Photograph from an automated digital microscope: urine filter membrane, 4× objective.
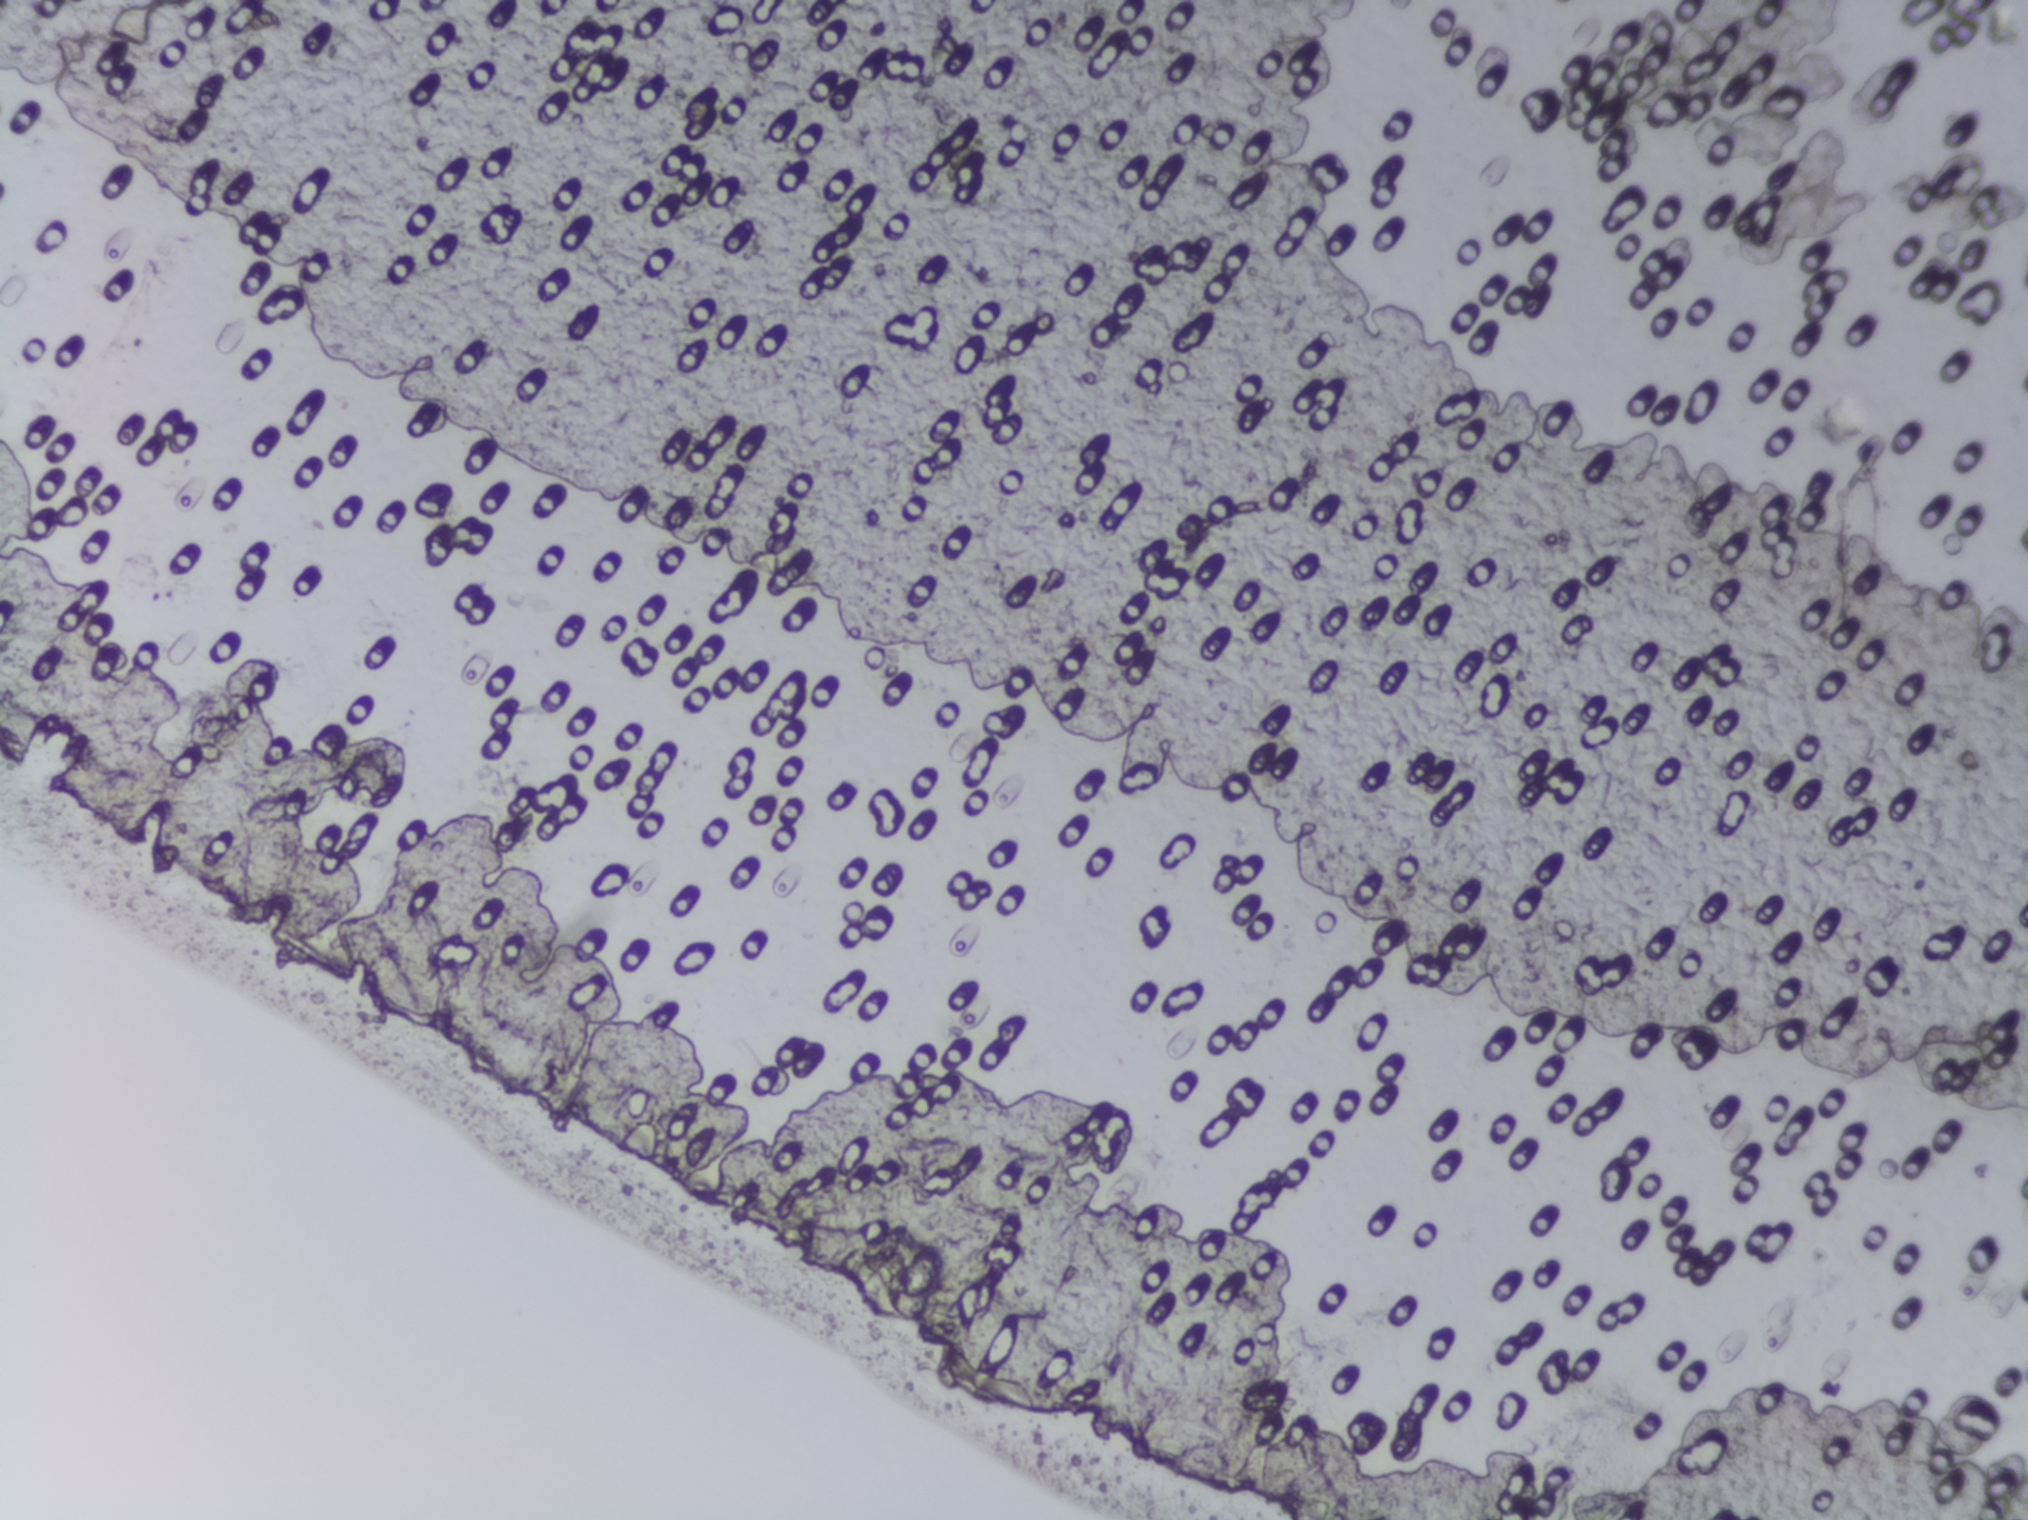
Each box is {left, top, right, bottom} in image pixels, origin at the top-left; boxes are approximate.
No area of this image was outlined as a Schistosoma egg.